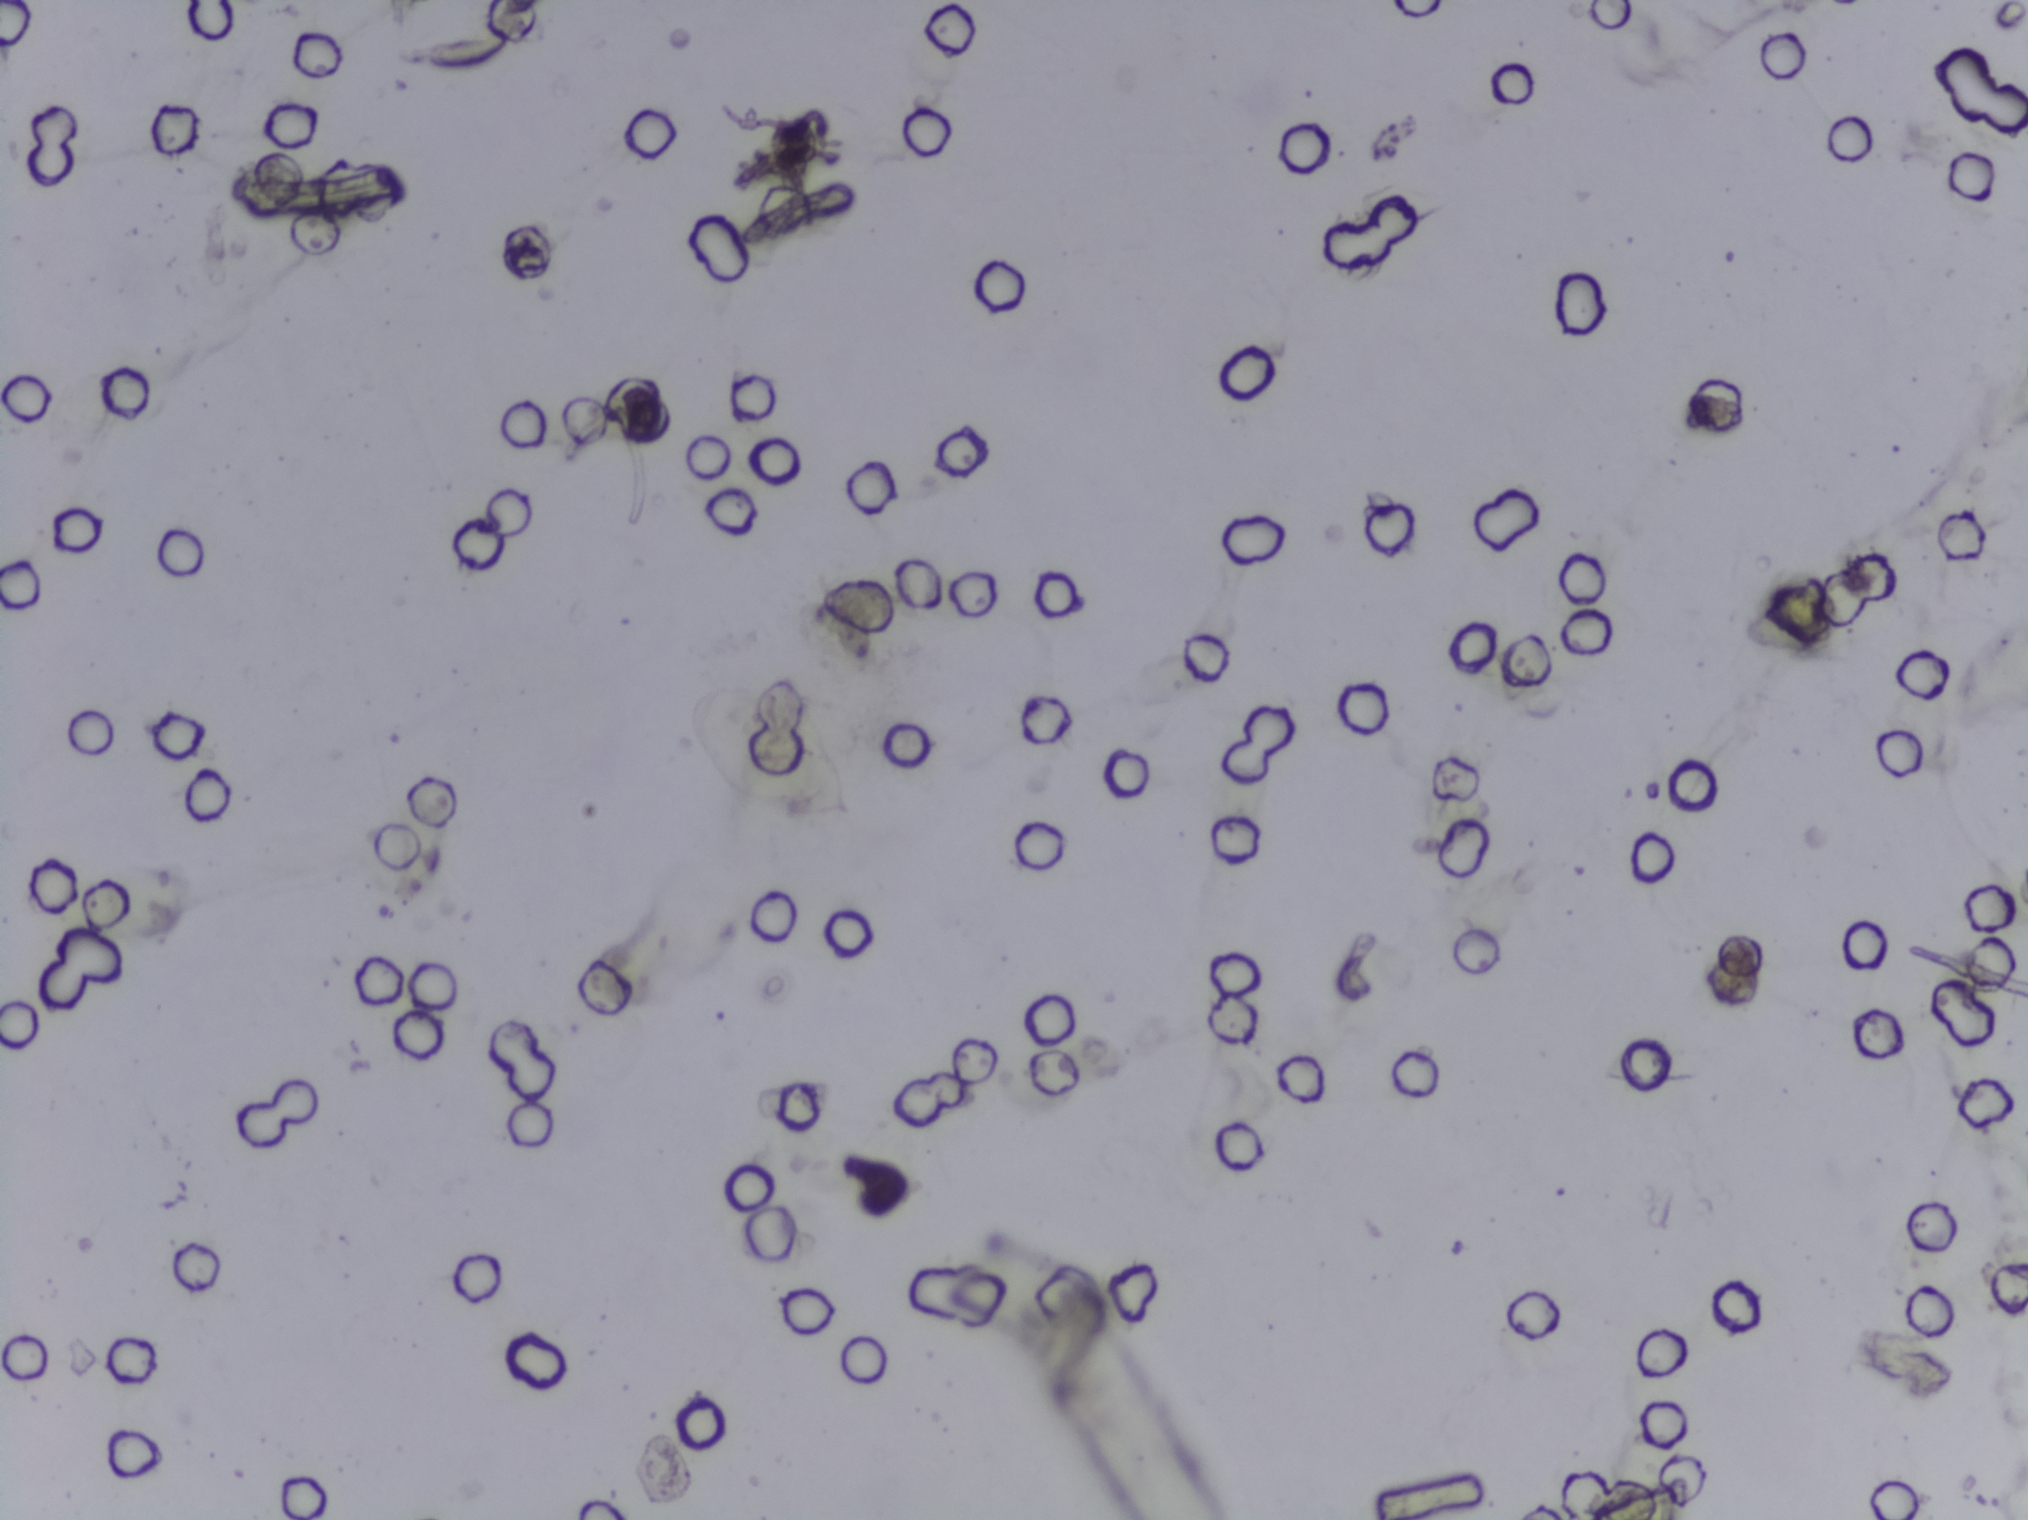
Photograph from an automated digital microscope: urine filter membrane, 4× objective.
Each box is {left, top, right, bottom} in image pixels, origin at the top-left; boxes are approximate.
The expert annotation marks no Schistosoma egg in this field of view.